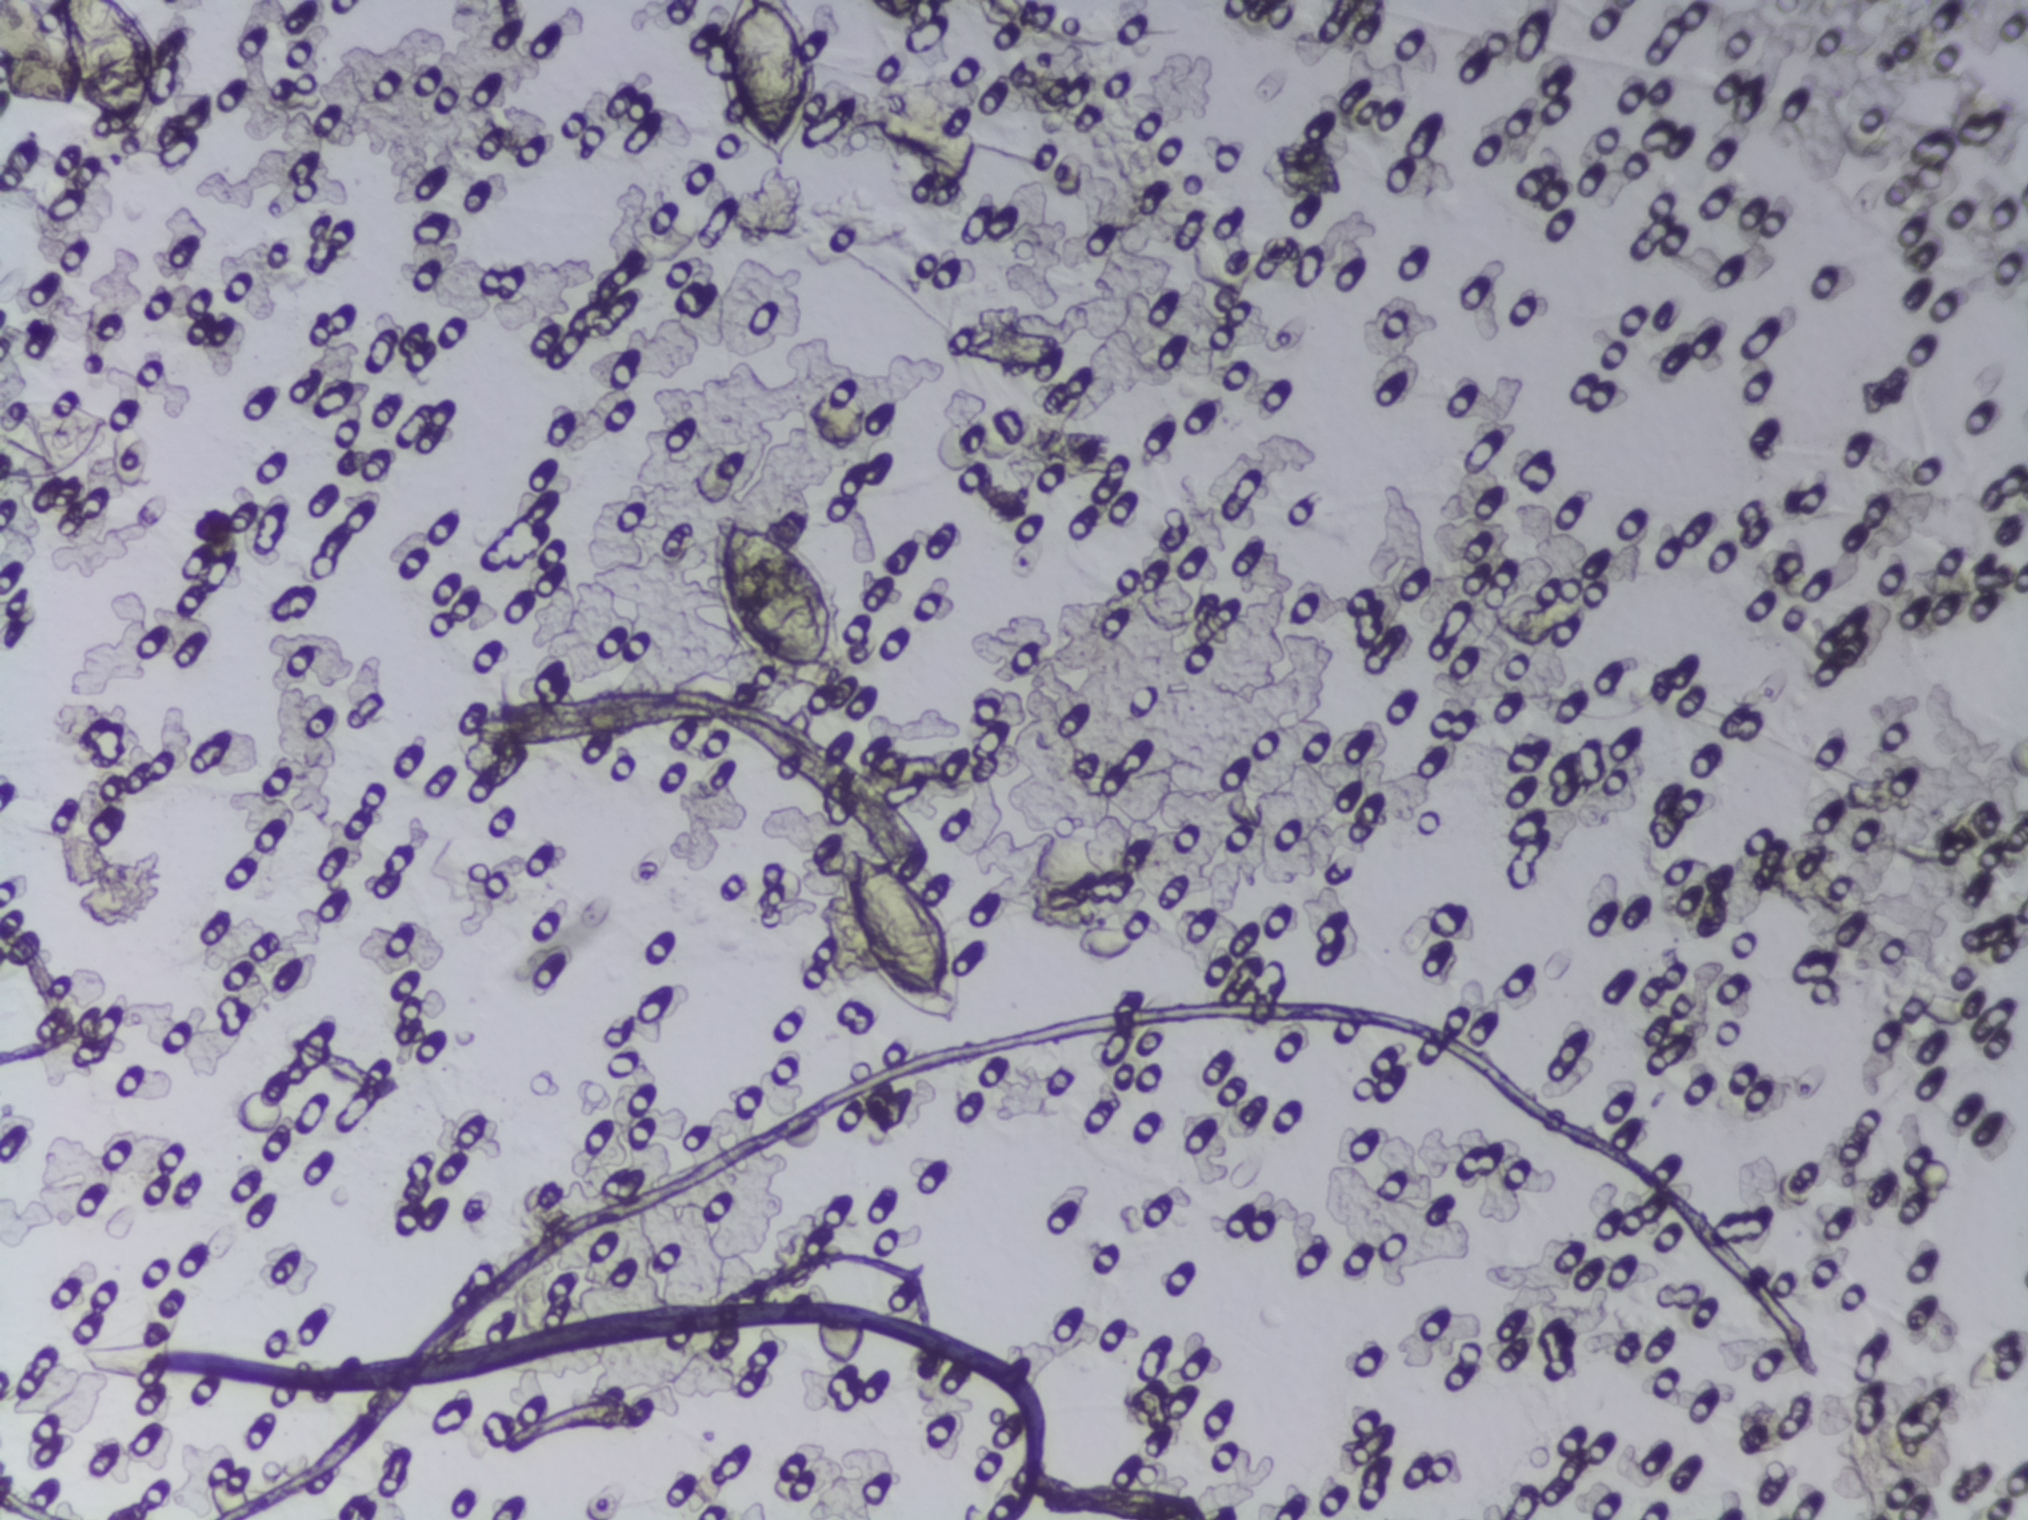
Urine filter membrane photographed through a 4× microscope objective.
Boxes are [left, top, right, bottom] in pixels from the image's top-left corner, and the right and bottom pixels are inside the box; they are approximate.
{"schistosoma_egg_areas_xyxy_px": [[0, 396, 111, 479], [56, 0, 160, 143], [714, 509, 834, 695], [715, 0, 817, 171], [837, 841, 957, 1026]]} Area 1 reaches the left edge of the frame. Area 2 reaches the top edge of the frame. Area 4 reaches the top edge of the frame.
A single outlined area may contain several eggs.